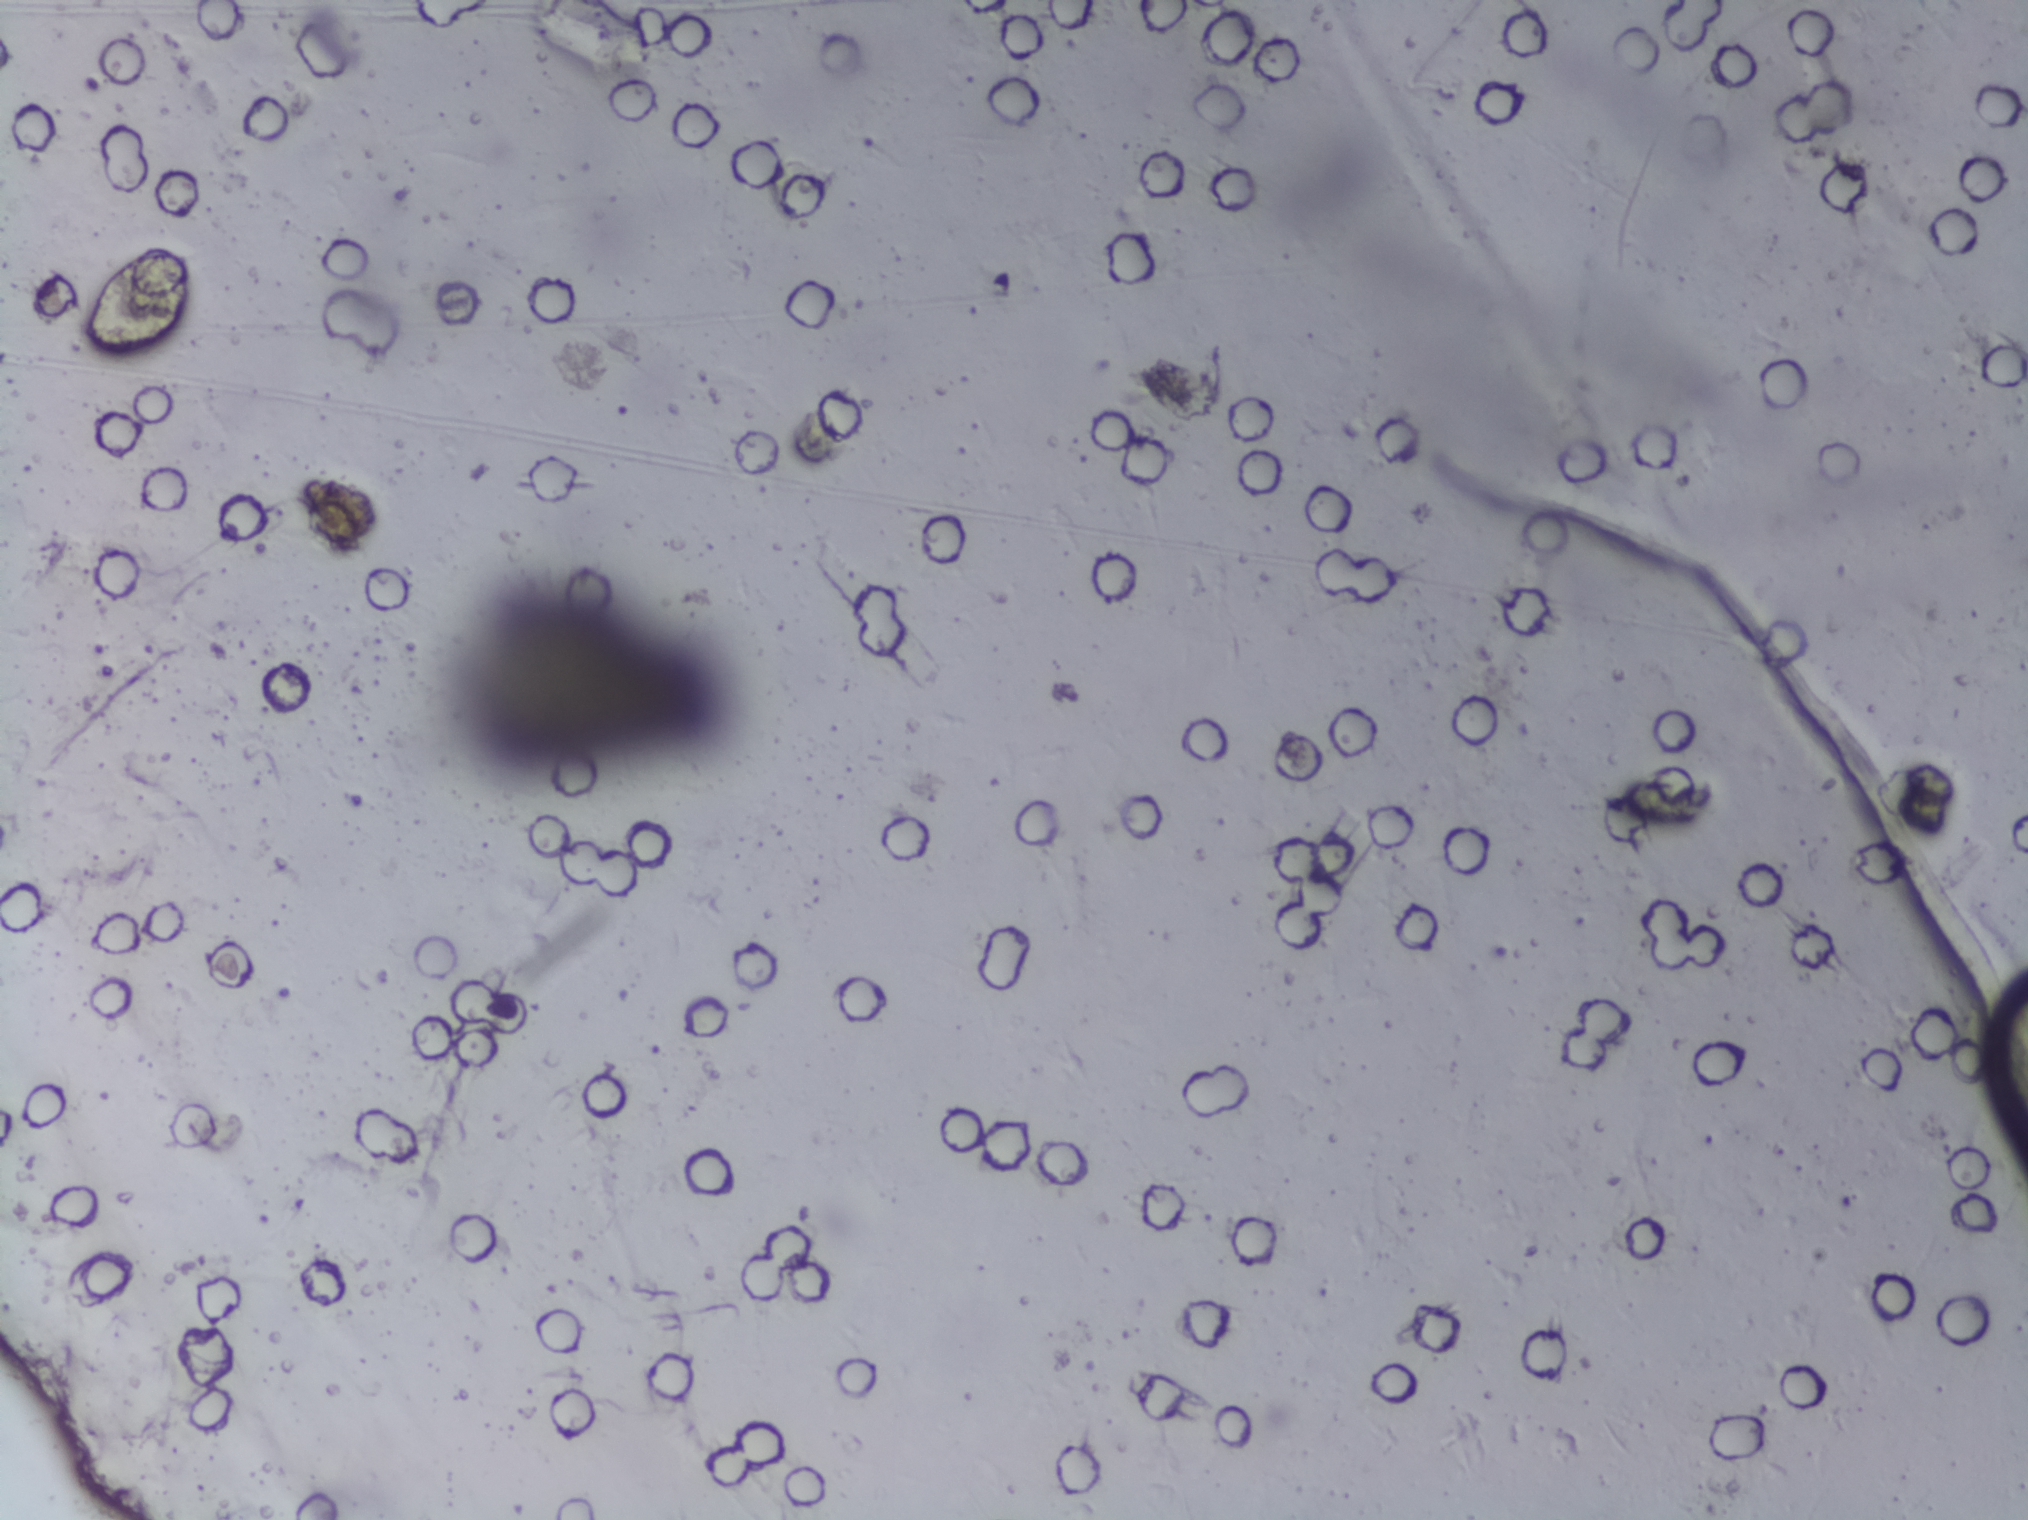
Urine filter membrane photographed through a 4× microscope objective. The field of view is about 1.5 mm × 1.1 mm.
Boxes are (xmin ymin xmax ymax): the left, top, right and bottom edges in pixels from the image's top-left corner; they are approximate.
No Schistosoma egg is outlined in this image's expert annotation.